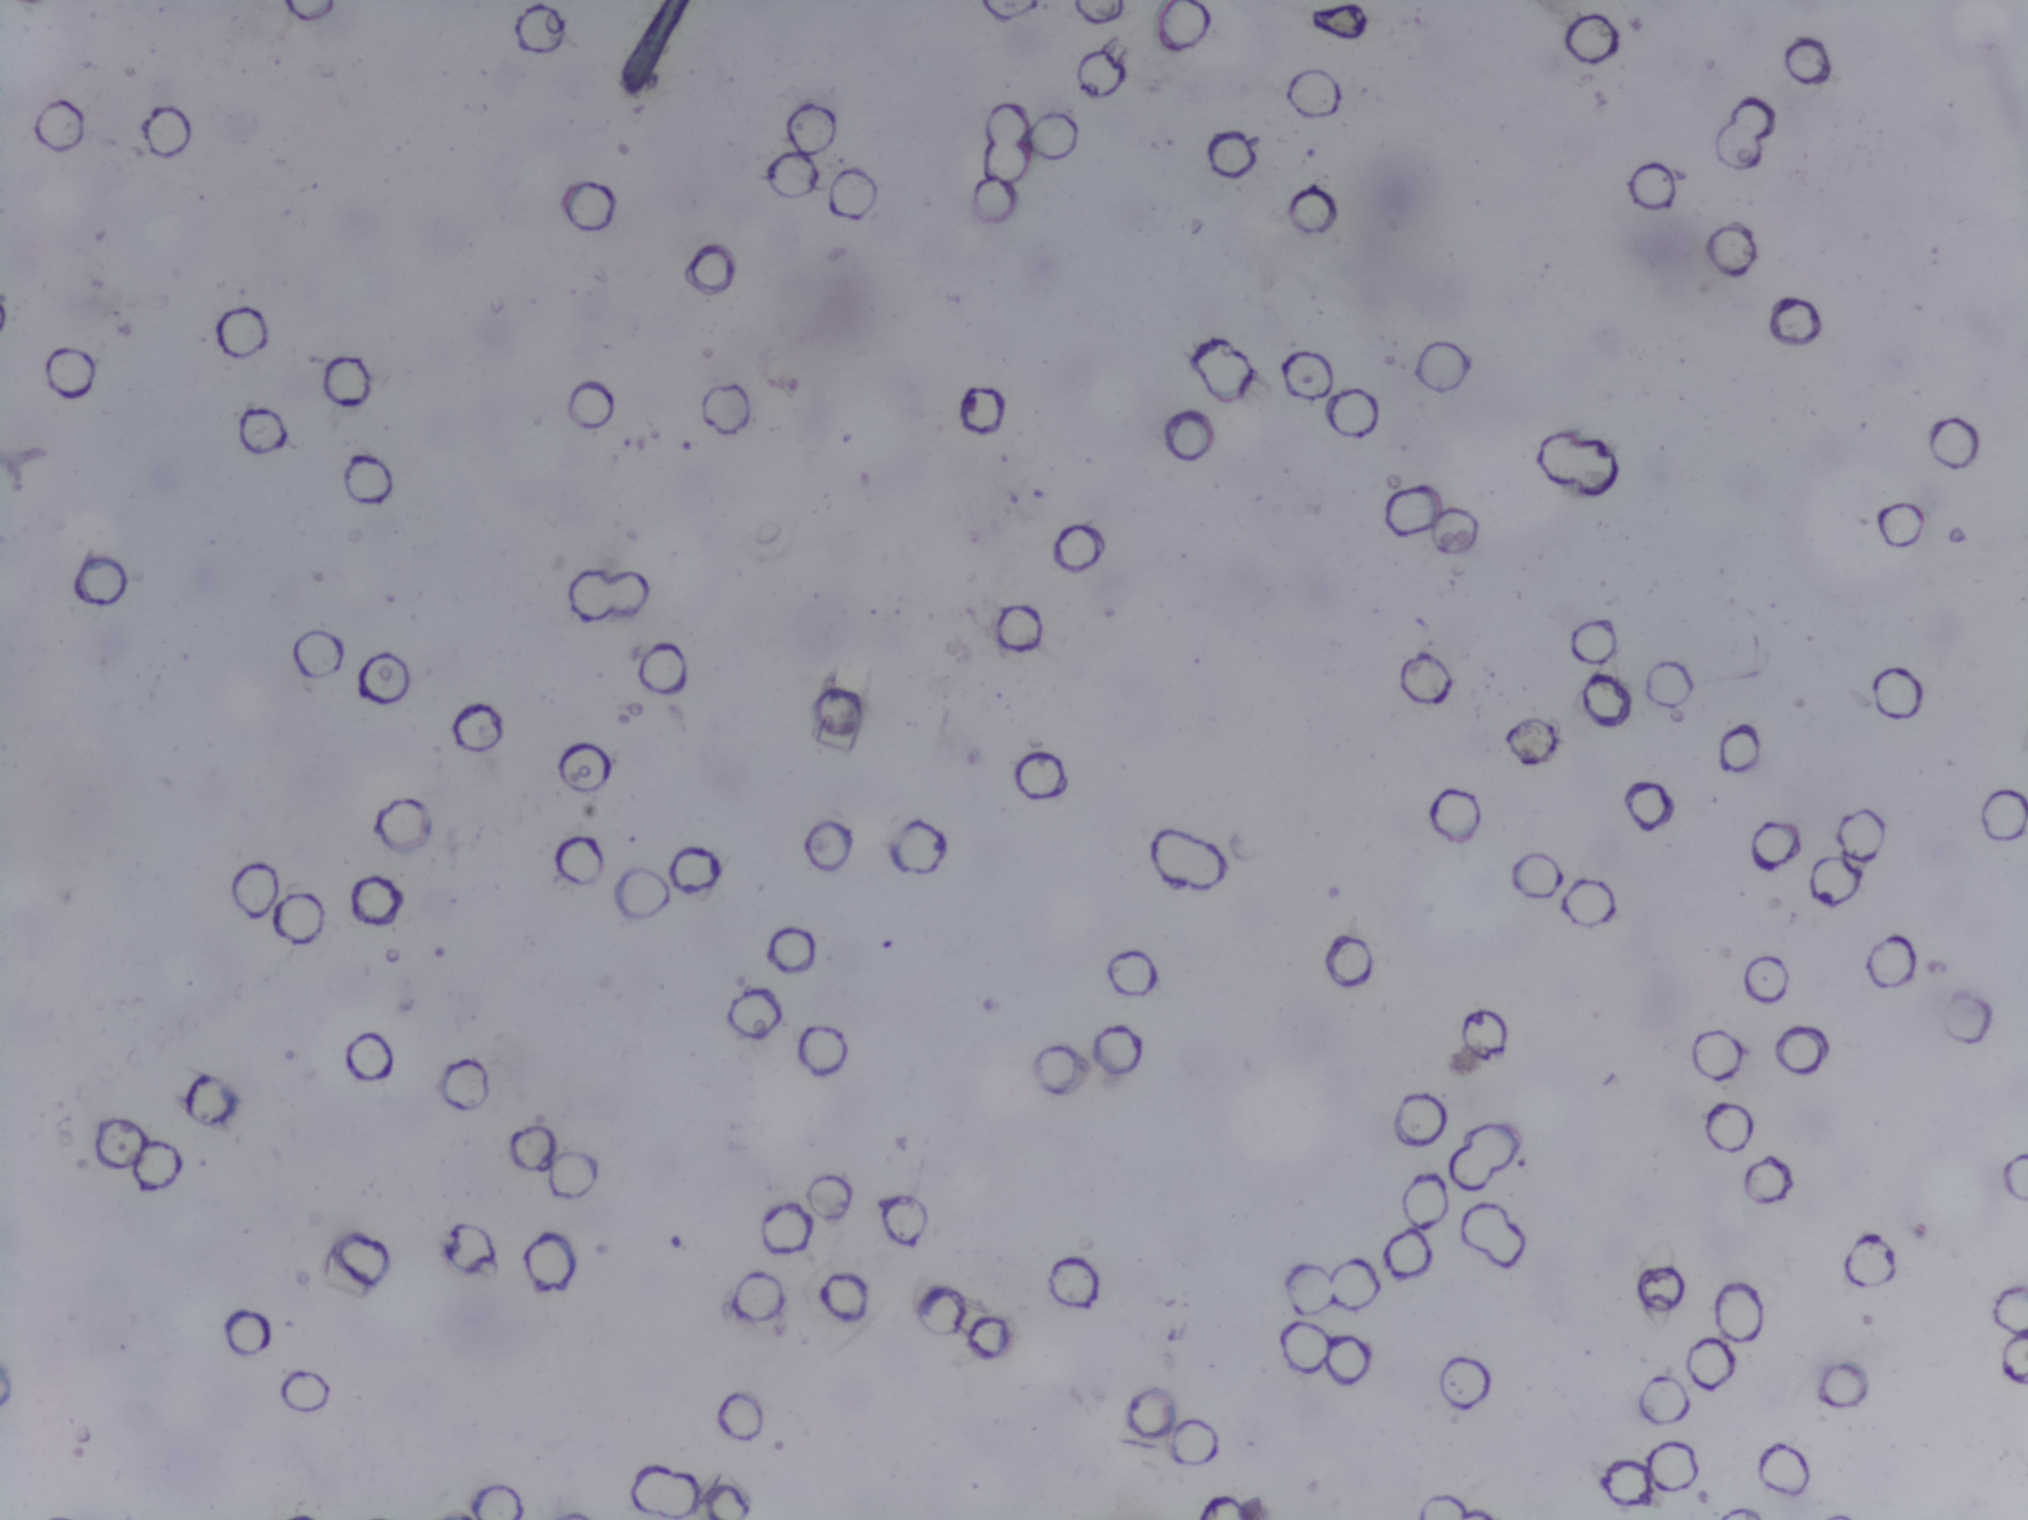
Photograph from an automated digital microscope: urine filter membrane, 4× objective.
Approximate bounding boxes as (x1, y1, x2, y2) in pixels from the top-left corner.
The expert annotation outlines no Schistosoma egg in this image.